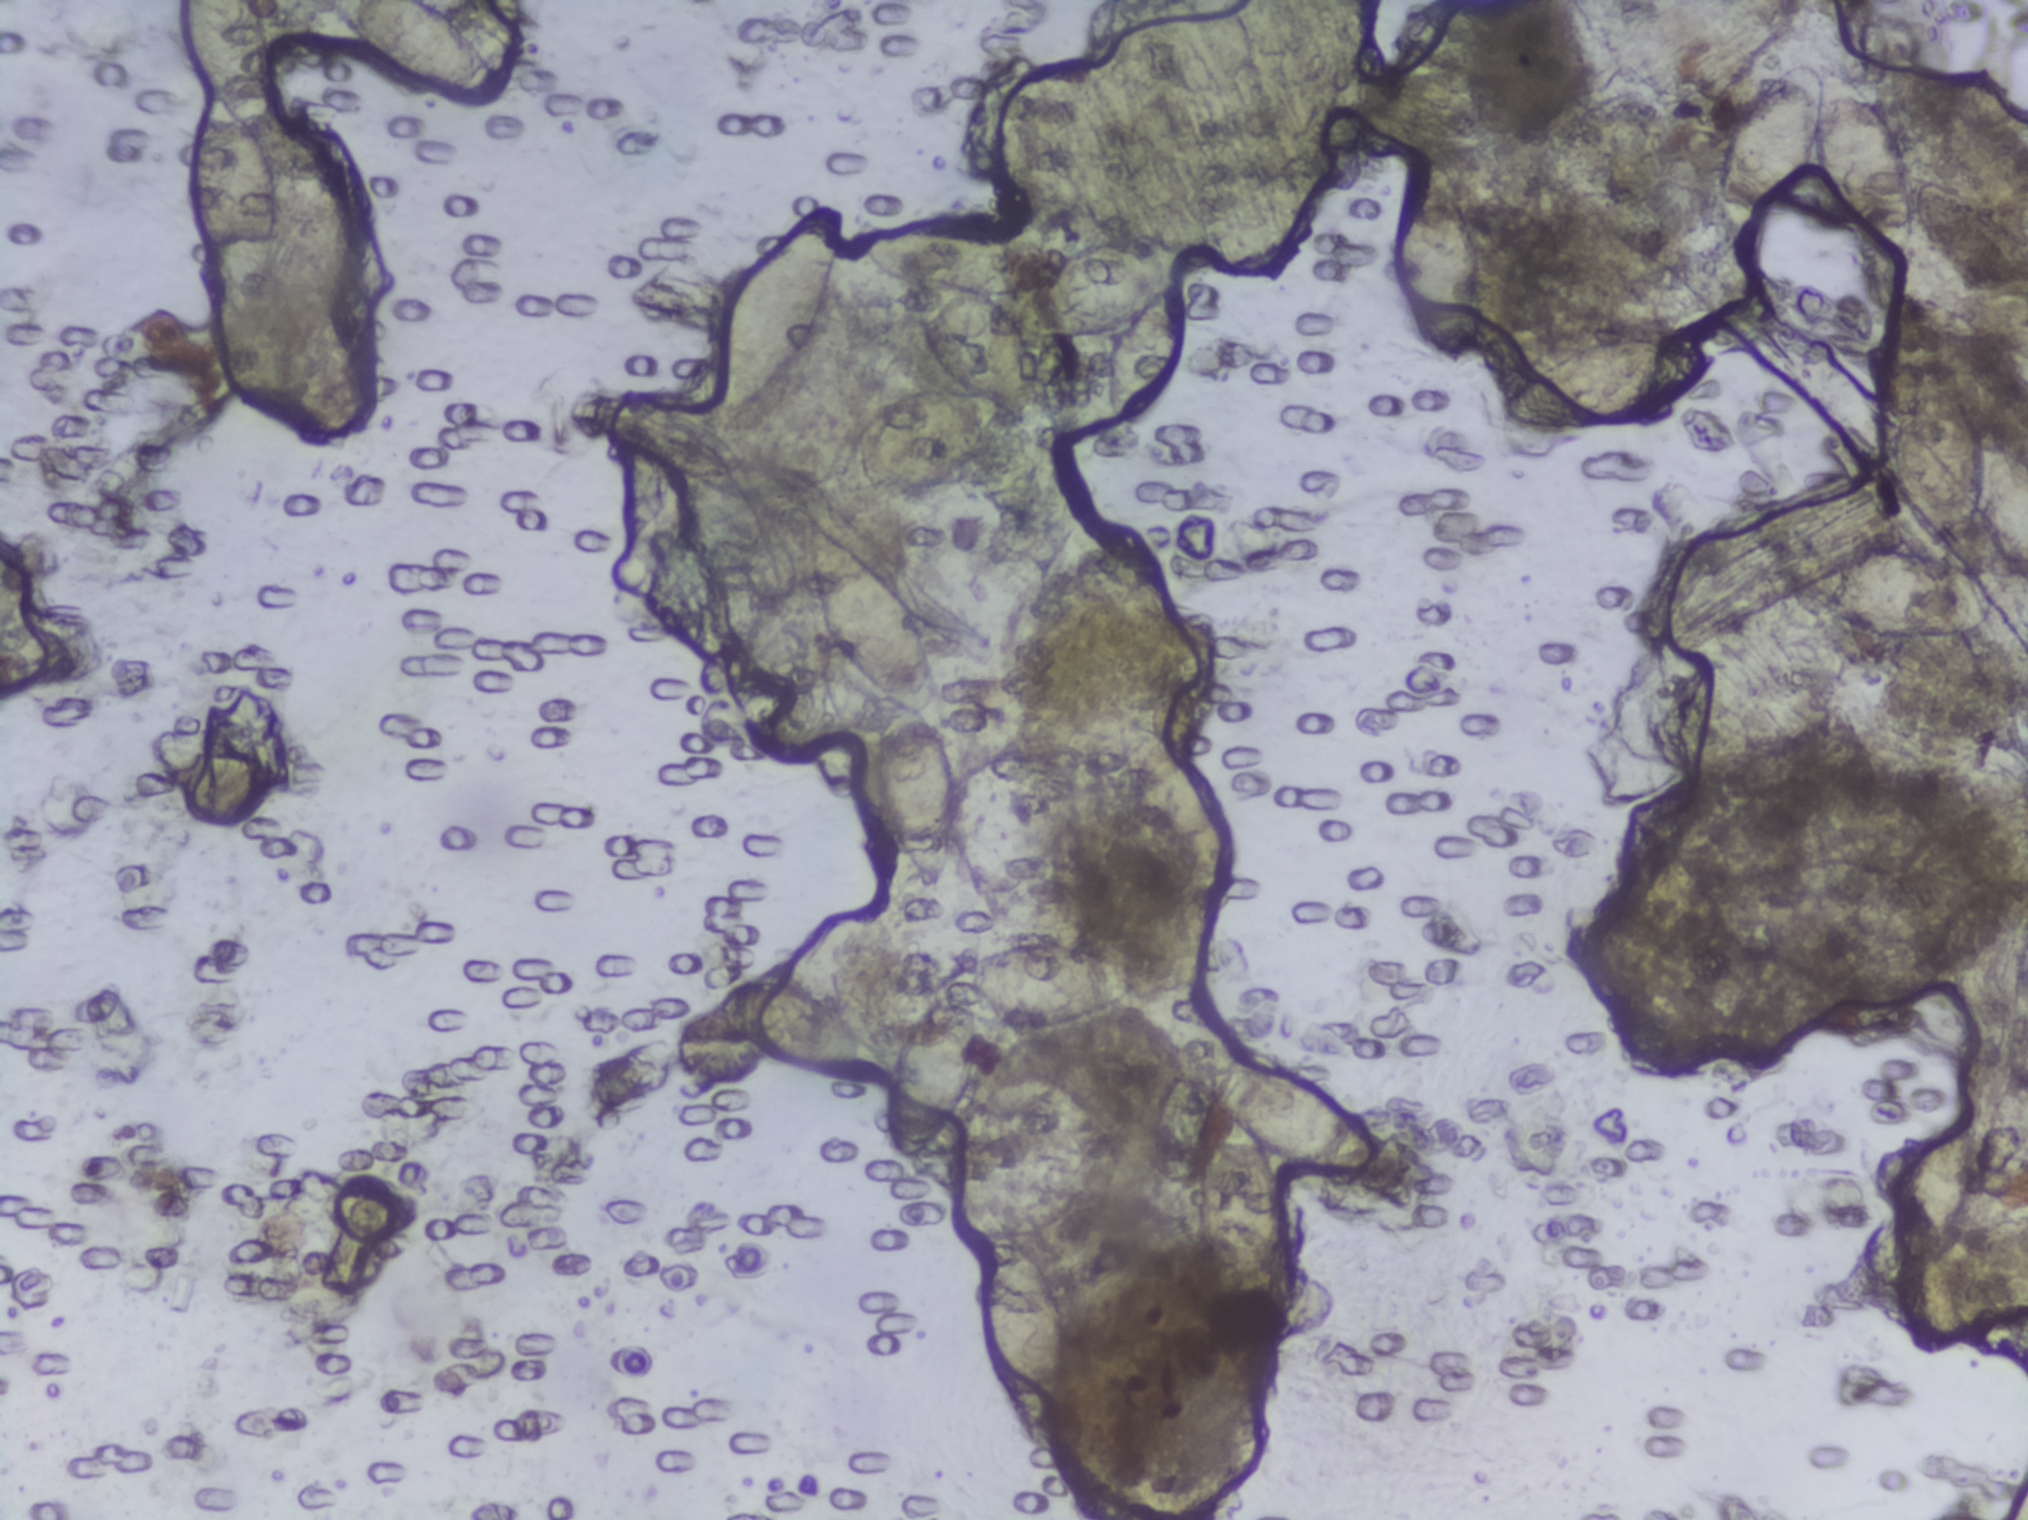
Urine filtration membrane under a 4× objective, photographed by an automated digital microscope. Field of view: about 1.5 mm wide and 1.1 mm high.
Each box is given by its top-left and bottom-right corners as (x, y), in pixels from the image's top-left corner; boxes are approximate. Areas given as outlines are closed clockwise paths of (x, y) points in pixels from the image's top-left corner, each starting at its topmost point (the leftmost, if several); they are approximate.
16 areas of this image are outlined as Schistosoma eggs, from left to right: box top-left (175, 0), bottom-right (279, 318) (reaching the top edge of the frame); box top-left (323, 0), bottom-right (495, 92) (reaching the top edge of the frame); box top-left (719, 201), bottom-right (842, 417); box top-left (715, 972), bottom-right (864, 1069); outline (811, 516), (836, 527), (878, 564), (919, 615), (931, 642), (937, 699), (926, 713), (950, 750), (964, 830), (937, 889), (896, 852), (874, 770), (873, 725), (887, 702), (859, 682), (824, 631), (804, 544); outline (1108, 238), (1172, 238), (1196, 253), (1192, 272), (1174, 289), (1183, 323), (1180, 375), (1146, 424), (1118, 425), (1103, 400), (1102, 354), (1117, 324), (1076, 336), (1040, 336), (1047, 340), (1031, 340), (1040, 370), (1037, 406), (1030, 415), (1005, 415), (962, 476), (909, 496), (835, 497), (819, 489), (823, 456), (872, 408), (950, 382), (917, 336), (908, 278), (915, 272), (950, 274), (1004, 303), (1043, 262) (eggs clustered together); outline (1017, 937), (1073, 940), (1130, 960), (1146, 974), (1146, 988), (1094, 1016), (1050, 1029), (982, 1029), (981, 1065), (960, 1116), (928, 1158), (898, 1162), (887, 1148), (882, 1105), (892, 1054), (933, 996), (935, 977); box top-left (973, 1234), bottom-right (1067, 1440); box top-left (1116, 713), bottom-right (1210, 837); box top-left (1184, 1065), bottom-right (1381, 1287); box top-left (1388, 159), bottom-right (1483, 370); box top-left (1498, 339), bottom-right (1719, 435); box top-left (1710, 59), bottom-right (1916, 261); box top-left (1764, 544), bottom-right (1999, 643); box top-left (1891, 361), bottom-right (2027, 580) (reaching the right edge of the frame); box top-left (1913, 173), bottom-right (2022, 297). Marked pixels, not the boxes and the outlines around them: about 10% of the image. Eggs that touch can end up inside the same outlined area.